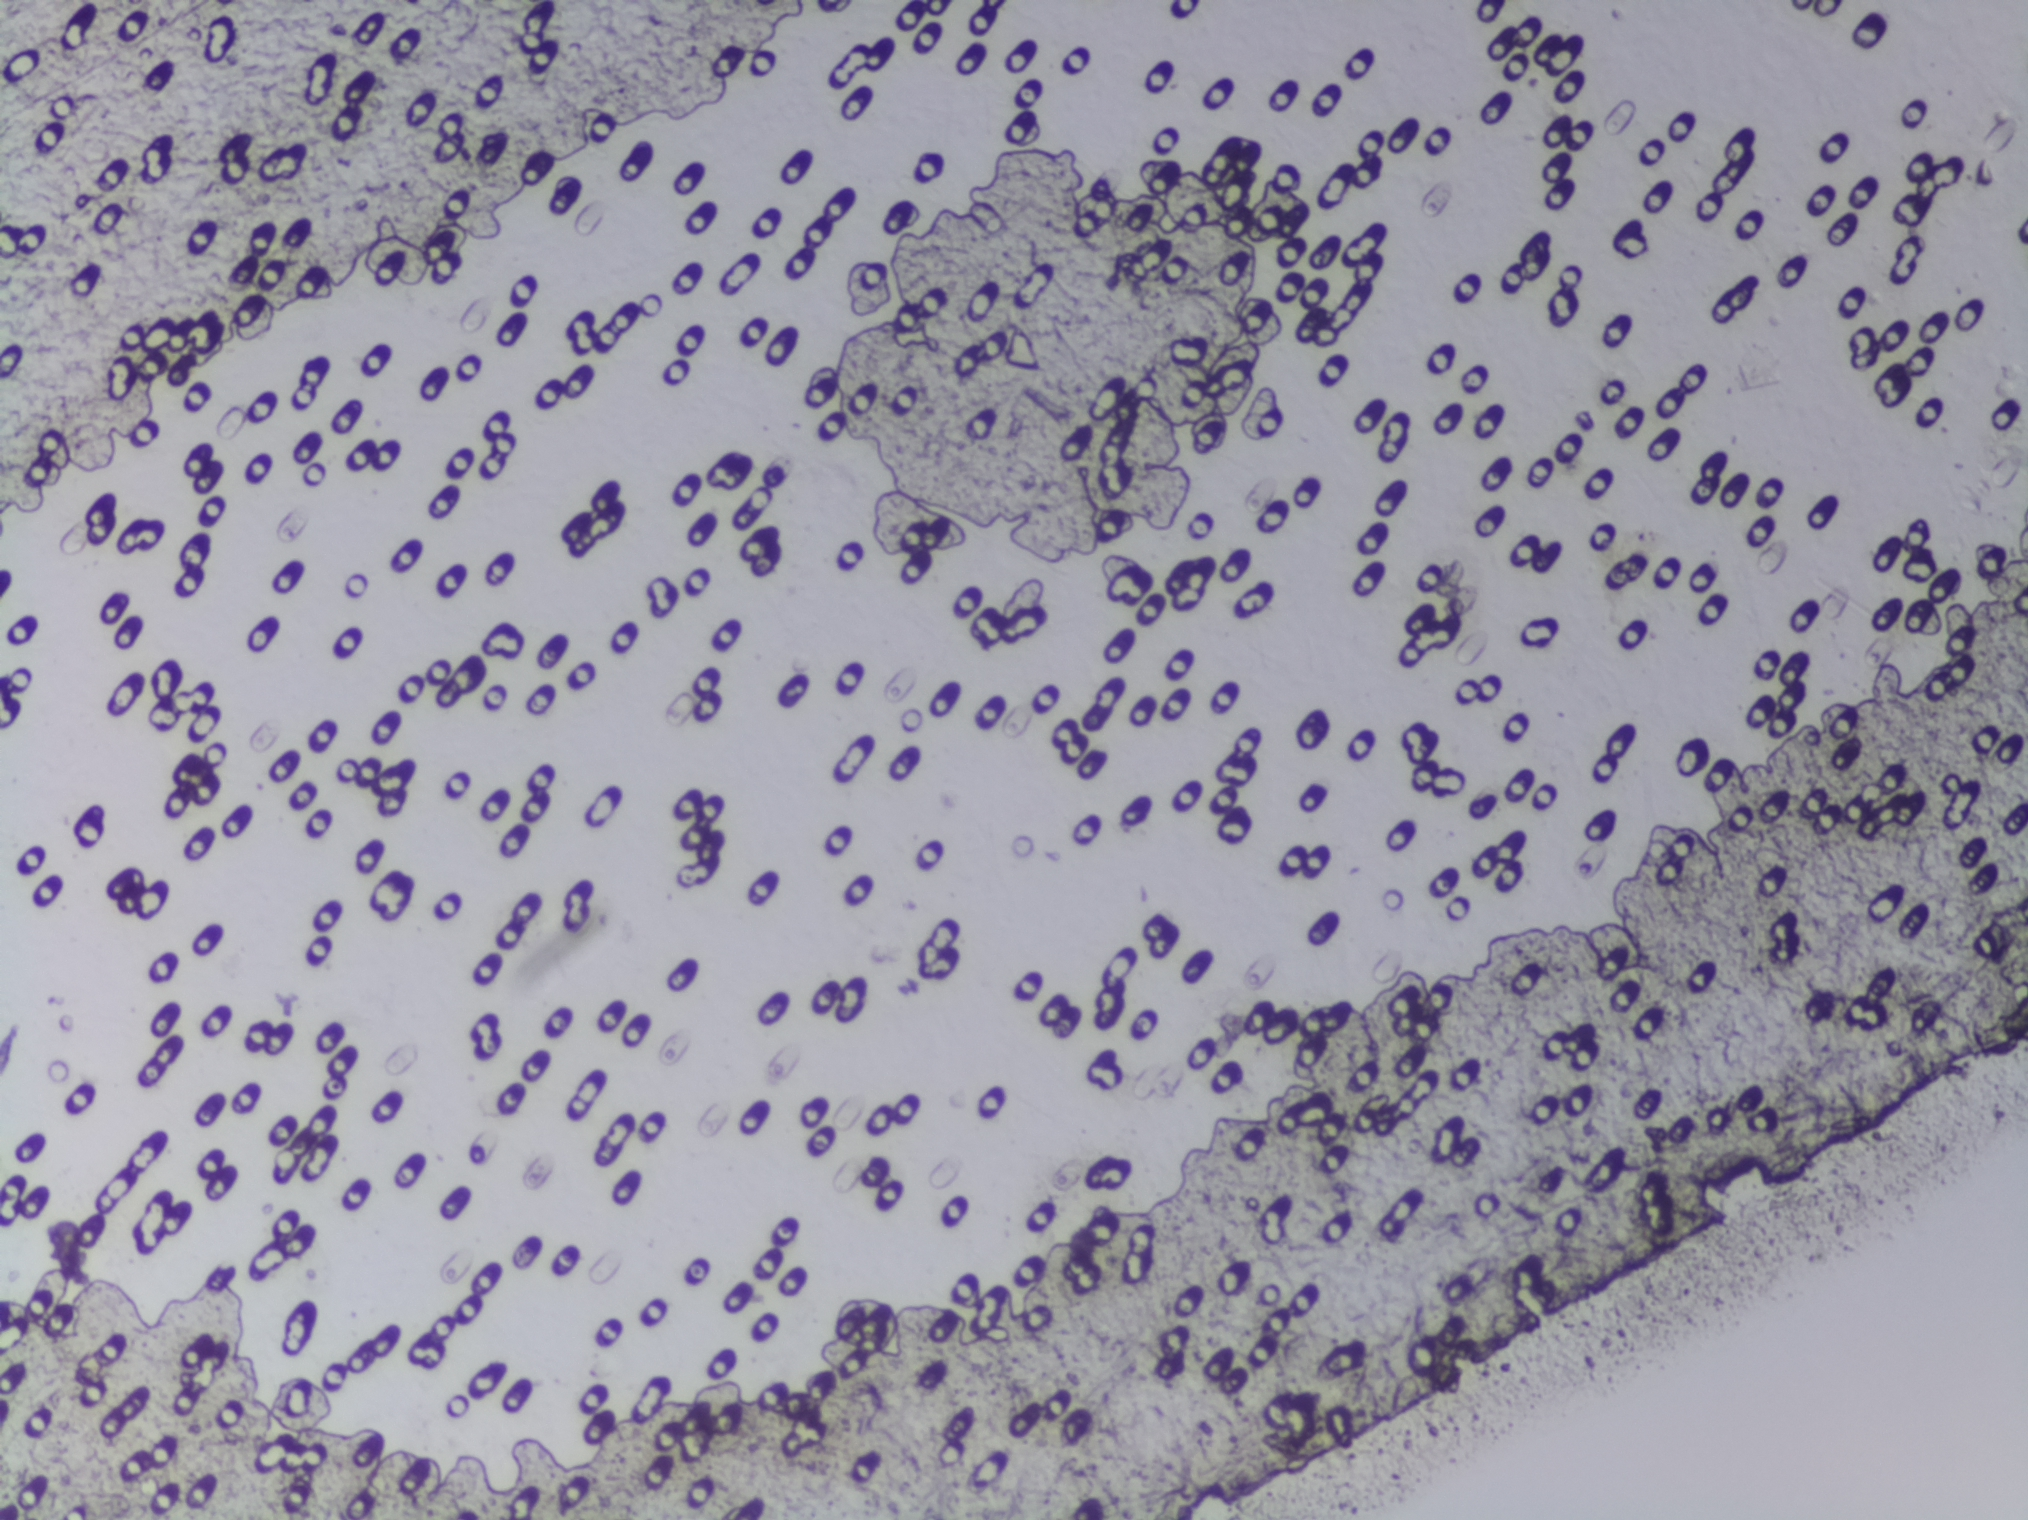
Urine filtration membrane under a 4× objective, photographed by an automated digital microscope. Field of view: about 1.5 mm wide and 1.1 mm high.
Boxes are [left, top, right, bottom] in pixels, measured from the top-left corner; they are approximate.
Schistosoma eggs: none outlined.